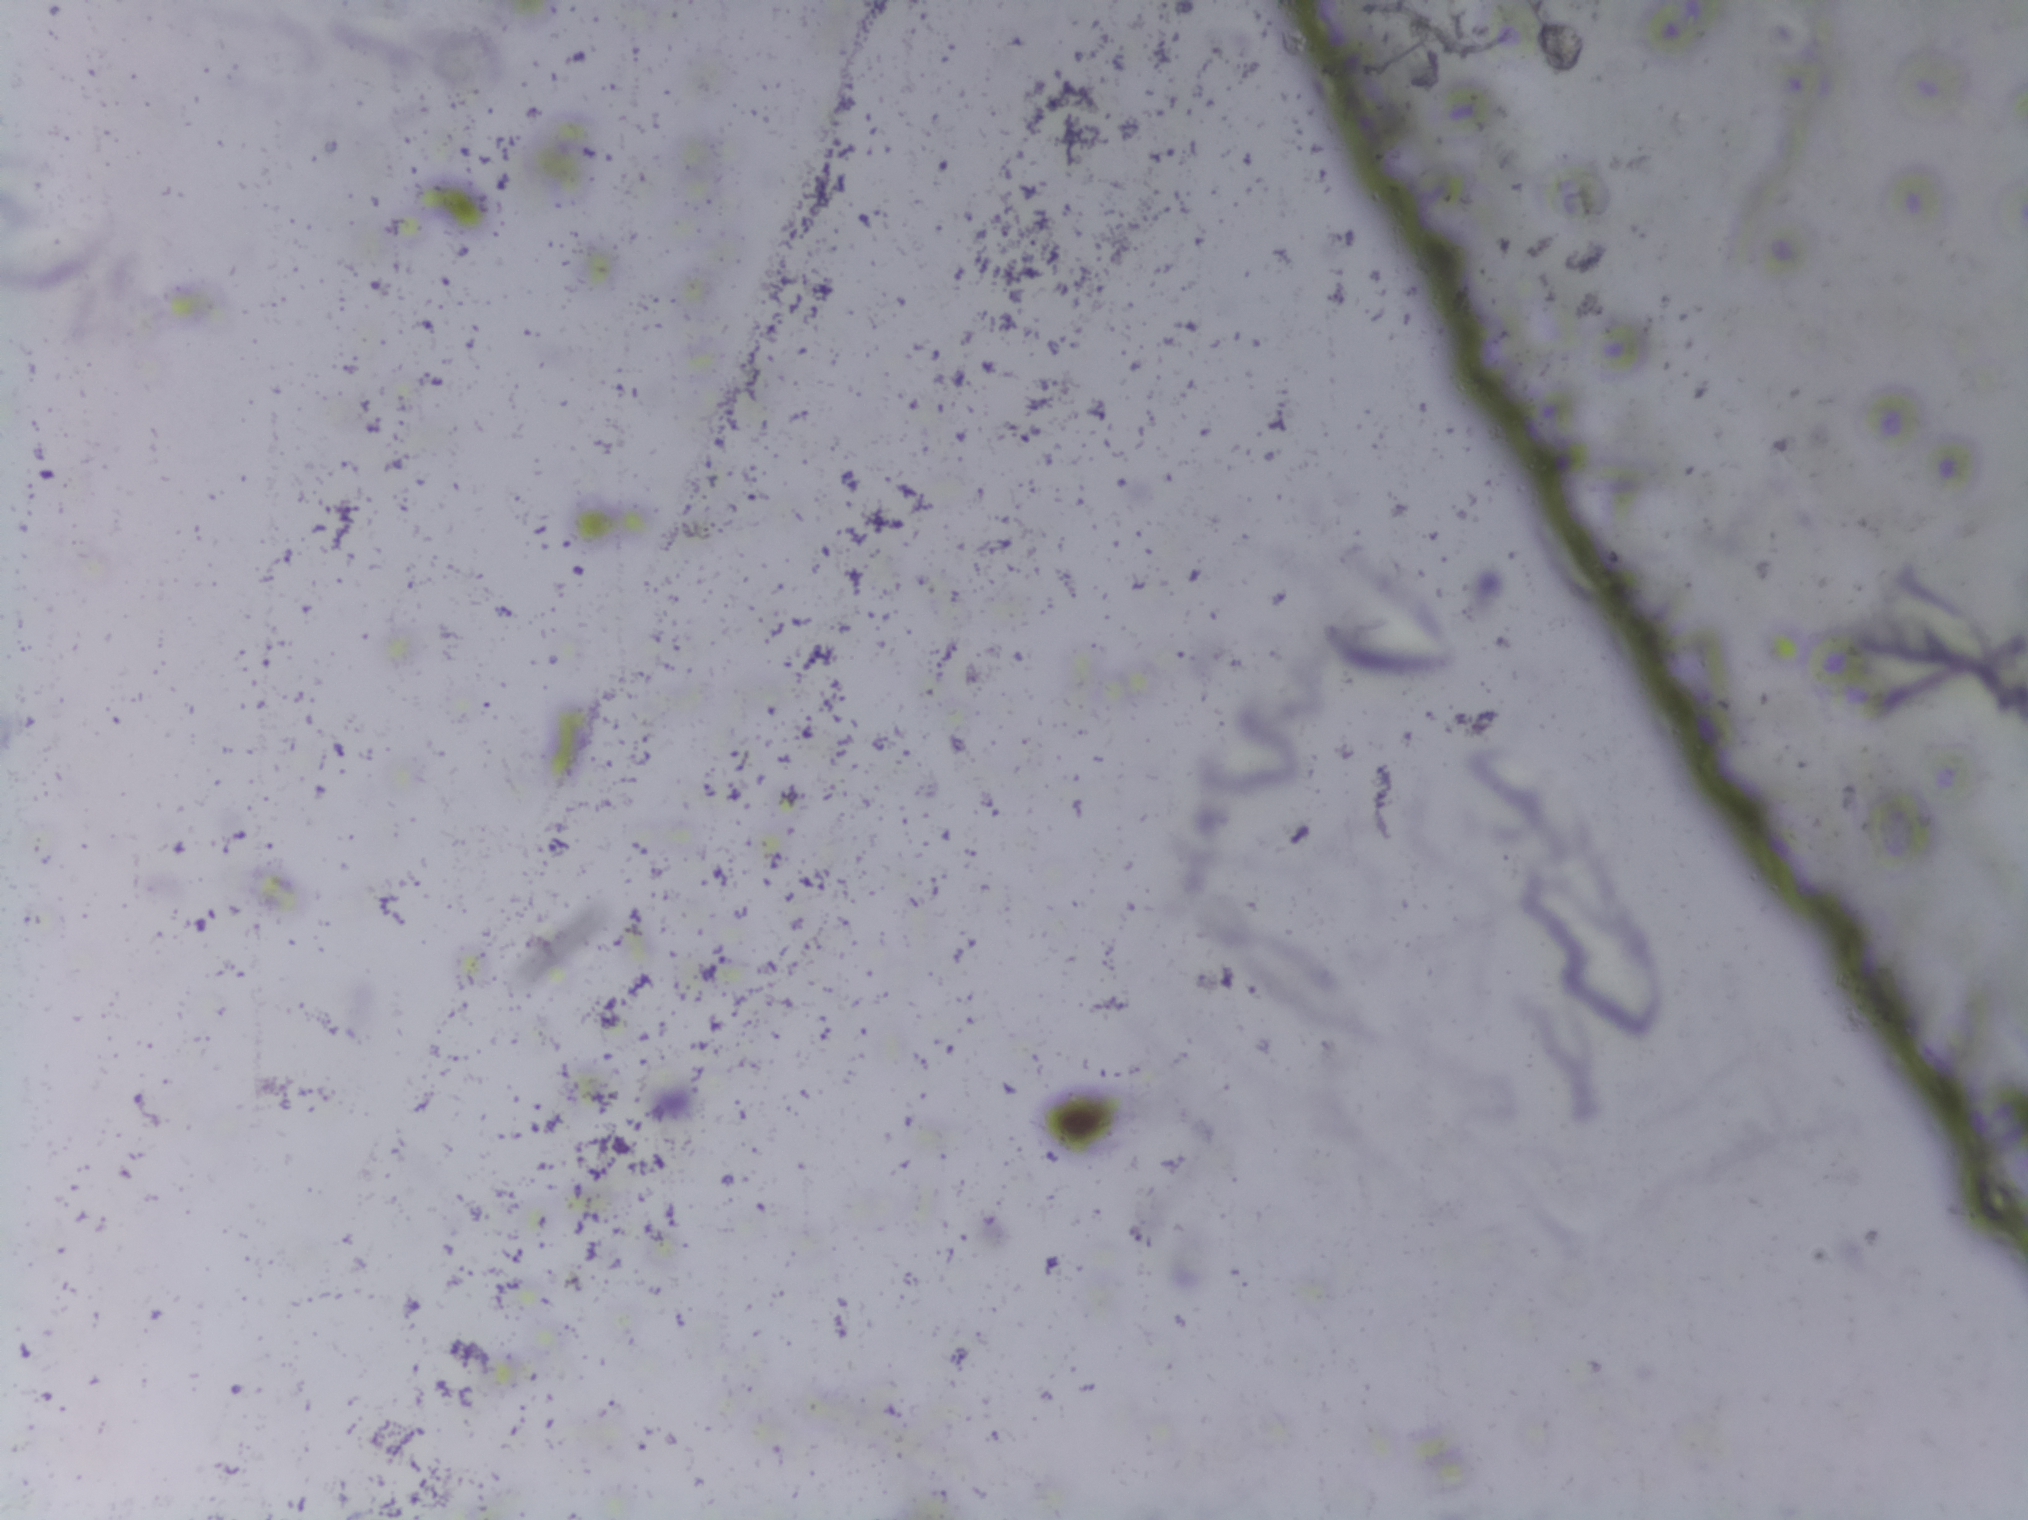
Microscope photograph (4× objective) of a membrane that a urine sample was filtered through.
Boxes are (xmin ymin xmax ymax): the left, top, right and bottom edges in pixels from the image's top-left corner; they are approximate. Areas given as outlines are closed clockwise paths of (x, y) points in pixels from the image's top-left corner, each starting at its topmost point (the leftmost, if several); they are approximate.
Schistosoma eggs: none outlined.